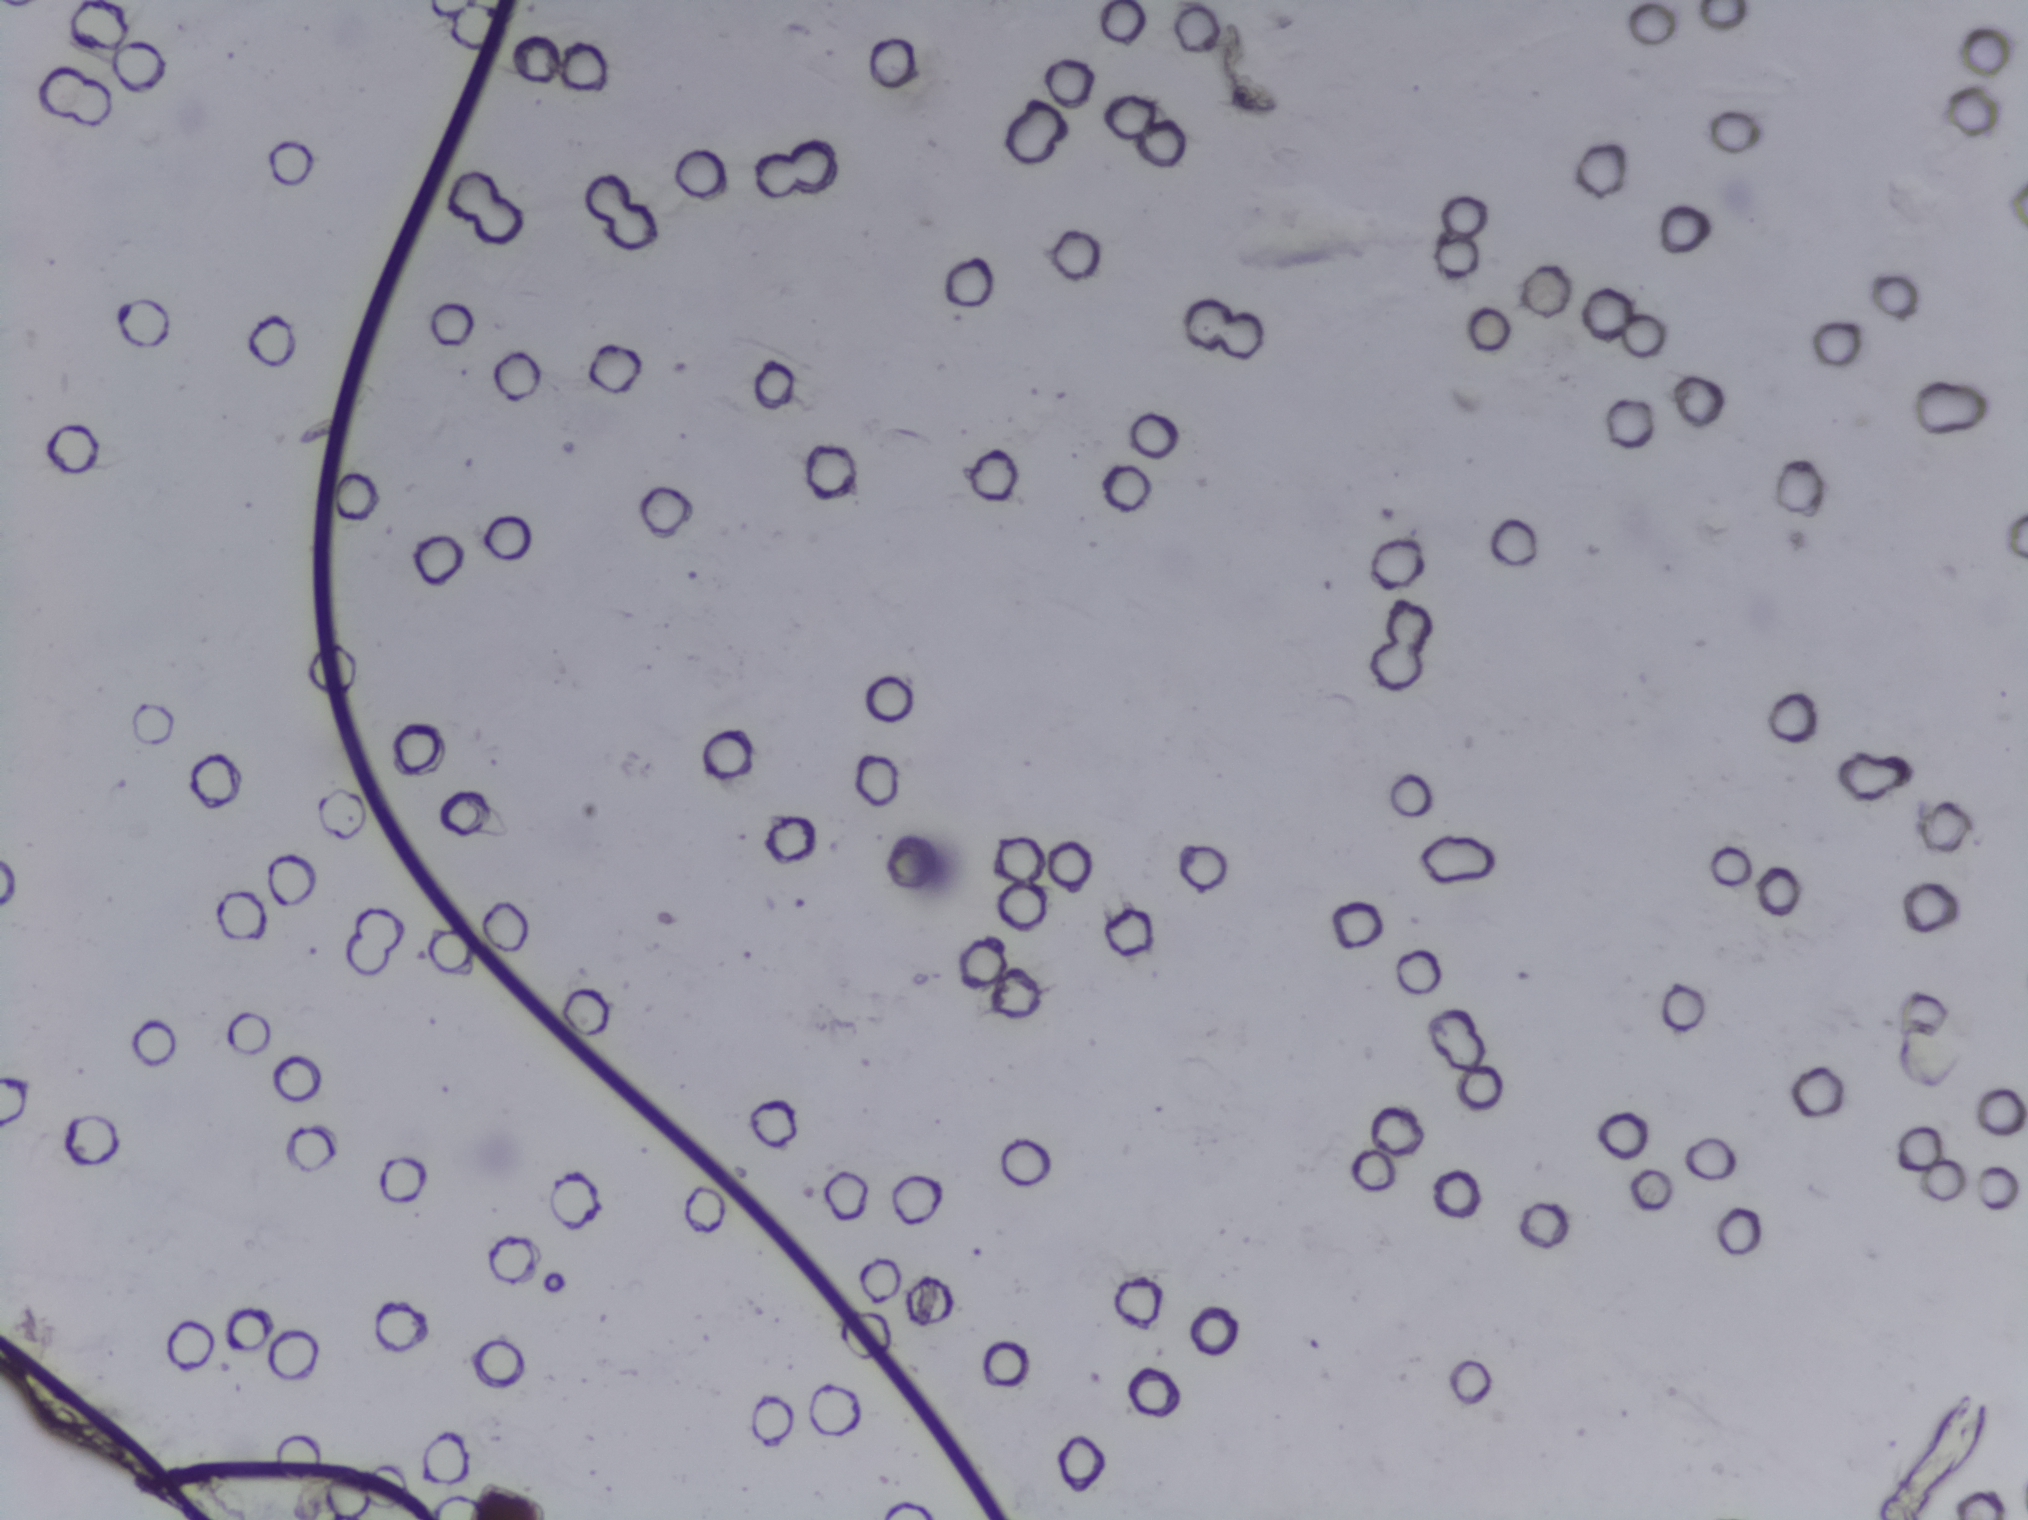
One field of view of a urine filter membrane, 4× objective, 2028 × 1520 pixels.
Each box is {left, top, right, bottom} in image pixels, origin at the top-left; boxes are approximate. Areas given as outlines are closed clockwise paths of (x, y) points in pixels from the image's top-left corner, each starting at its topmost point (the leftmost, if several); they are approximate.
The expert annotation marks no Schistosoma egg in this field of view.